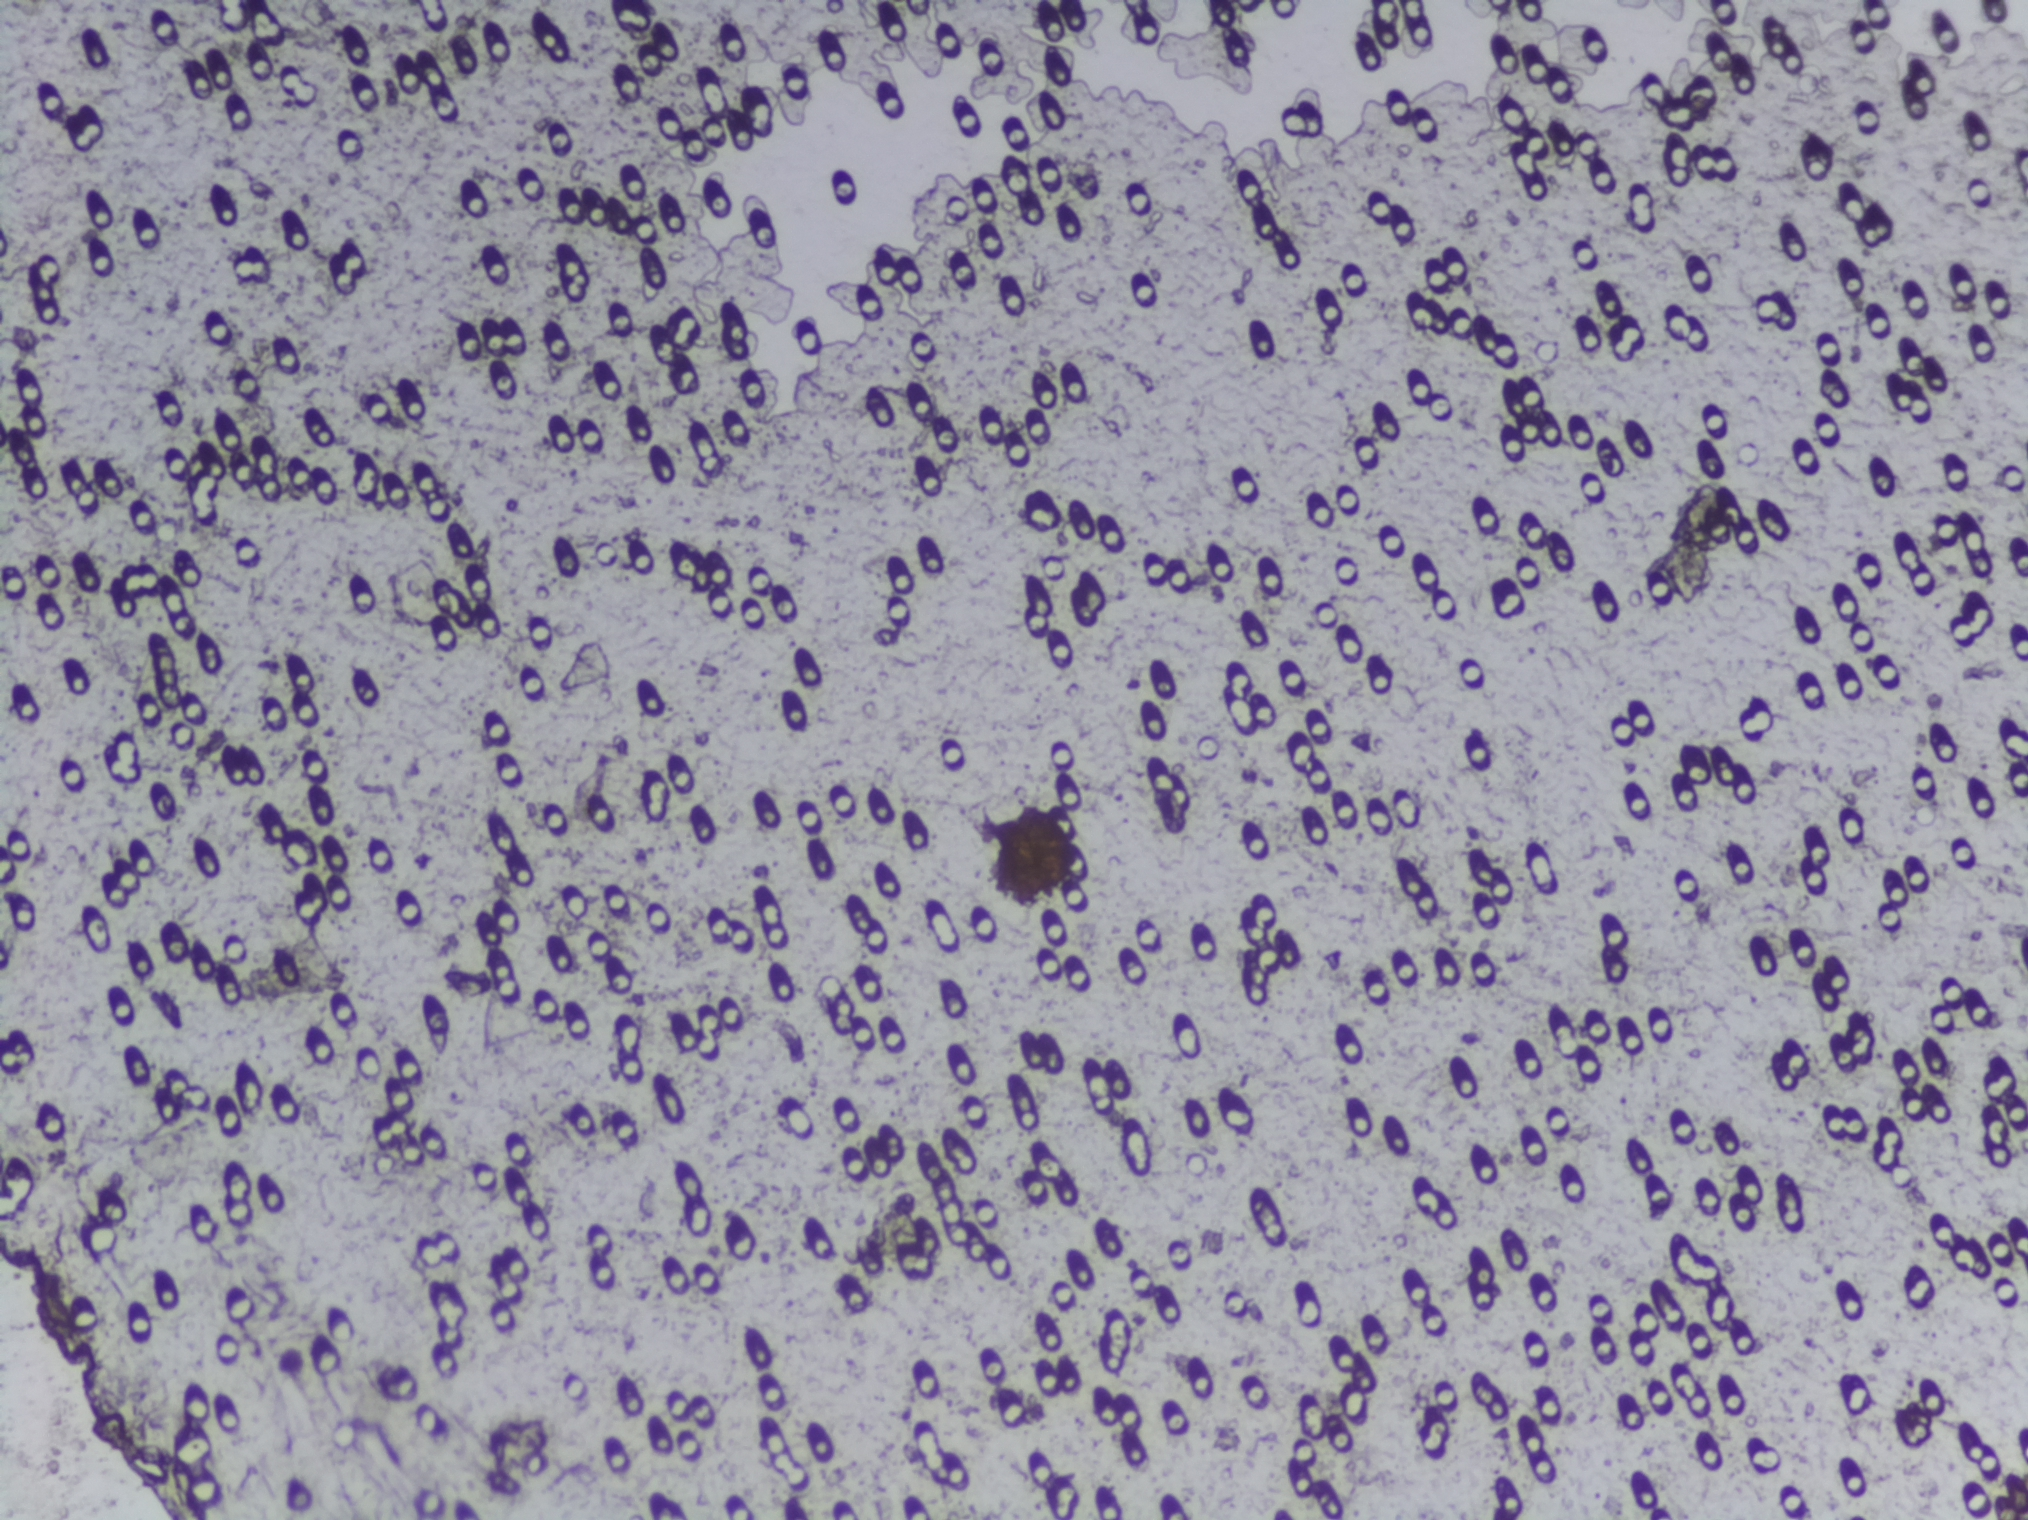
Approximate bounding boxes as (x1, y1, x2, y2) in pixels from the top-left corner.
Schistosoma eggs: none outlined.
One field of view of a urine filter membrane, 4× objective, 2028 × 1520 pixels.